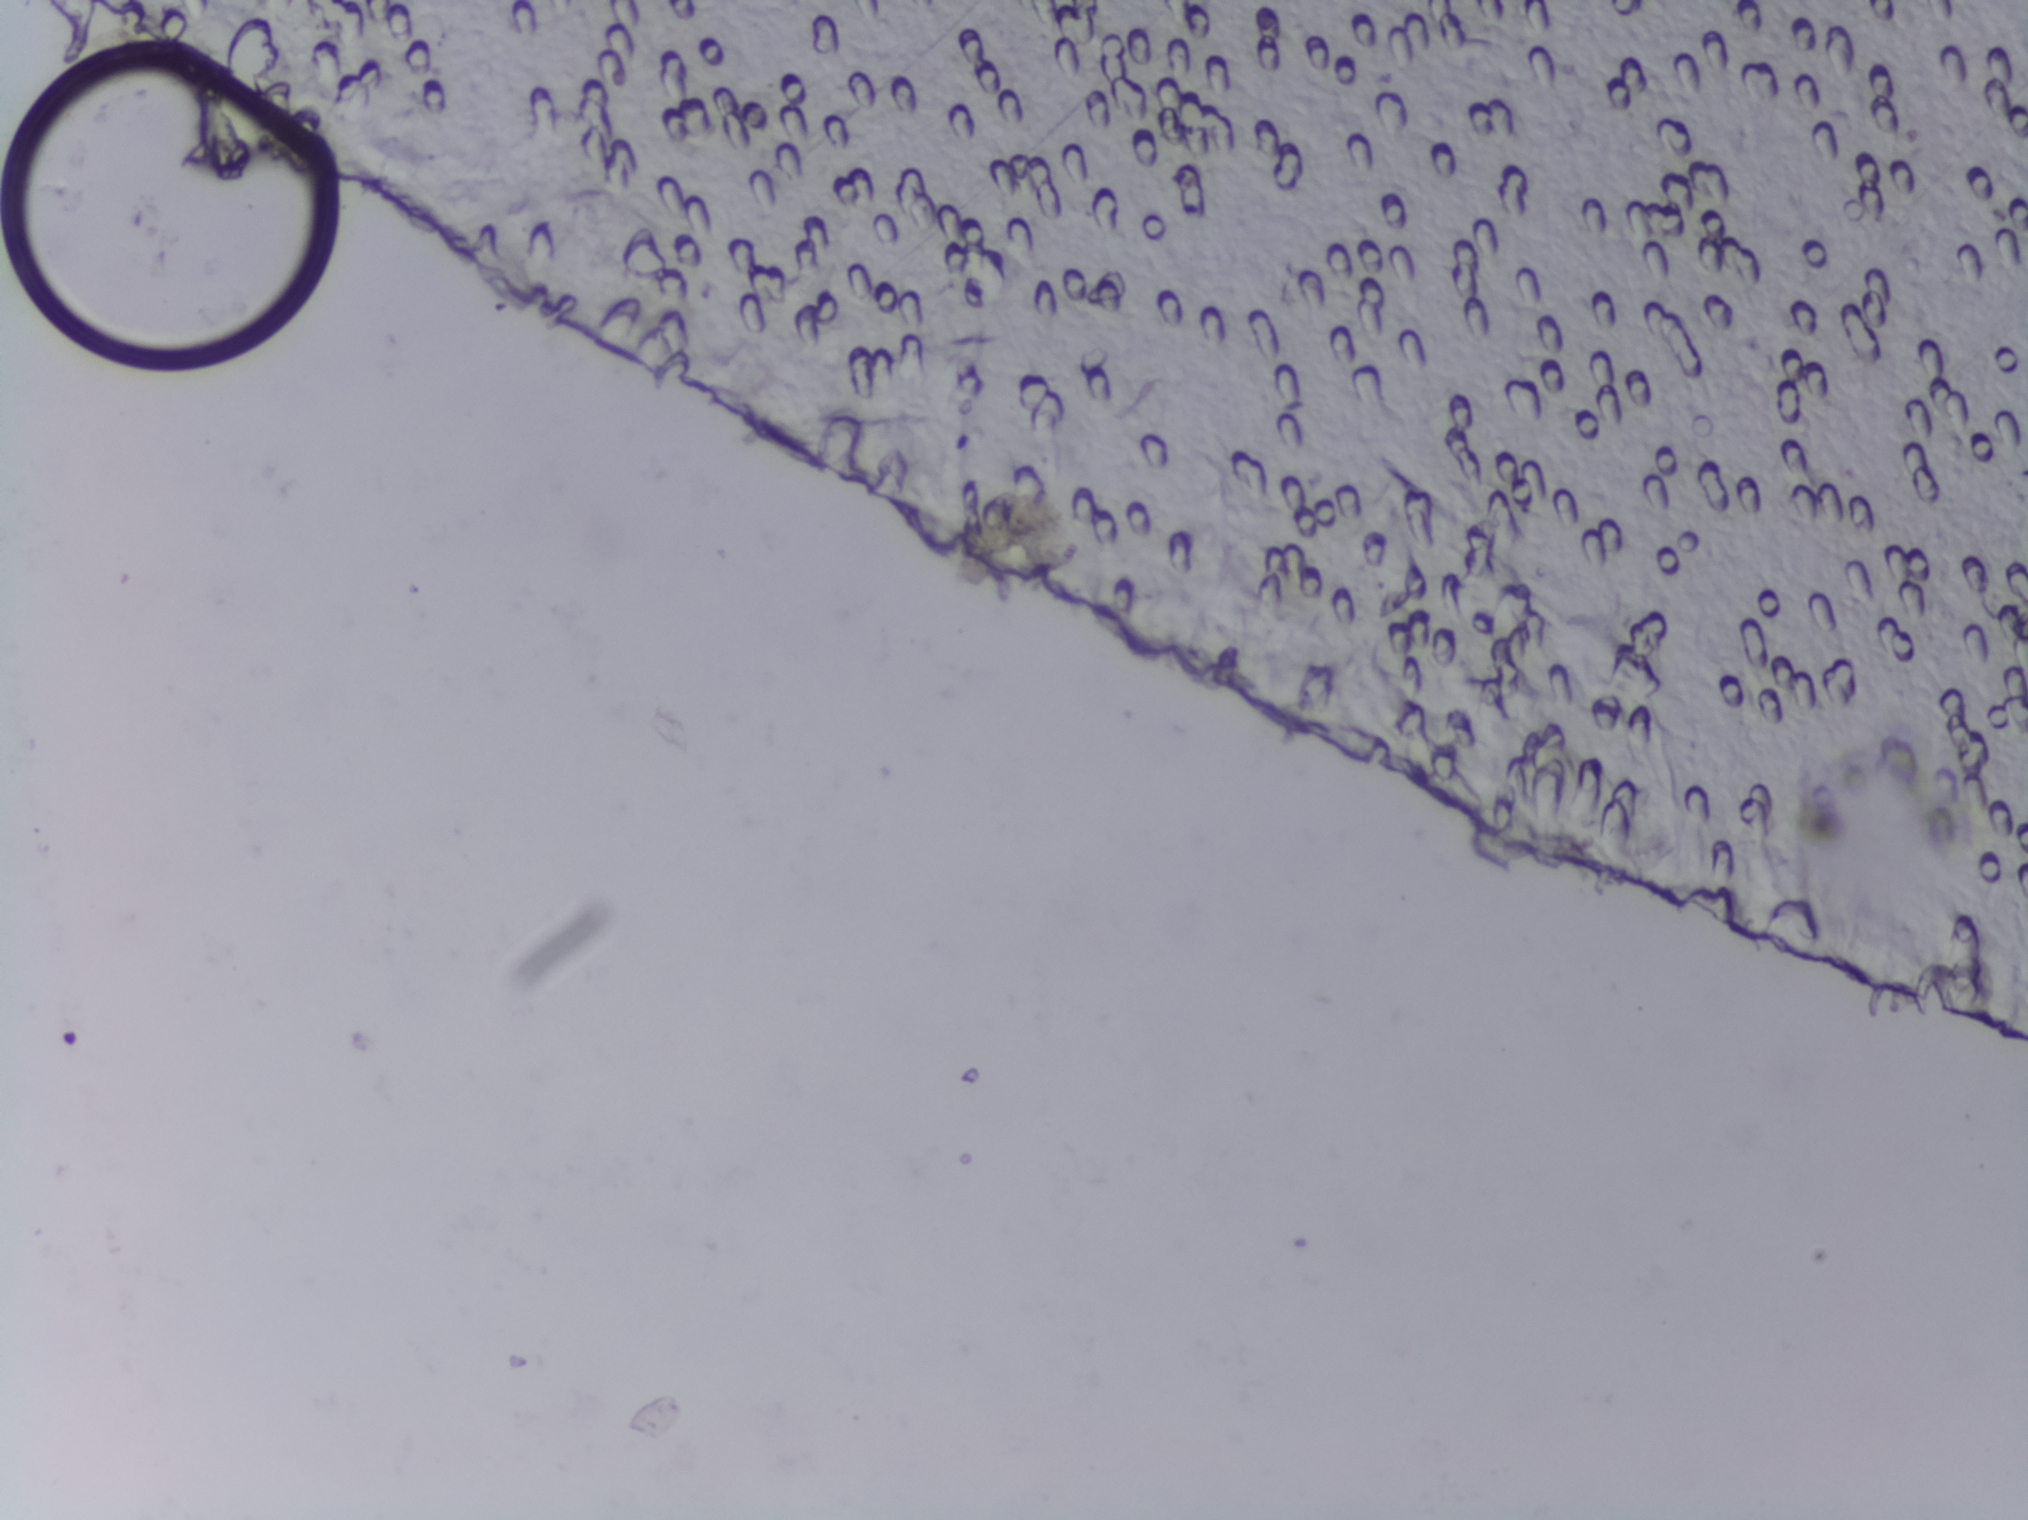
Photograph from an automated digital microscope: urine filter membrane, 4× objective.
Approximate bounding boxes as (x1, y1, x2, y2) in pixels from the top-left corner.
No area of this image was outlined as a Schistosoma egg.